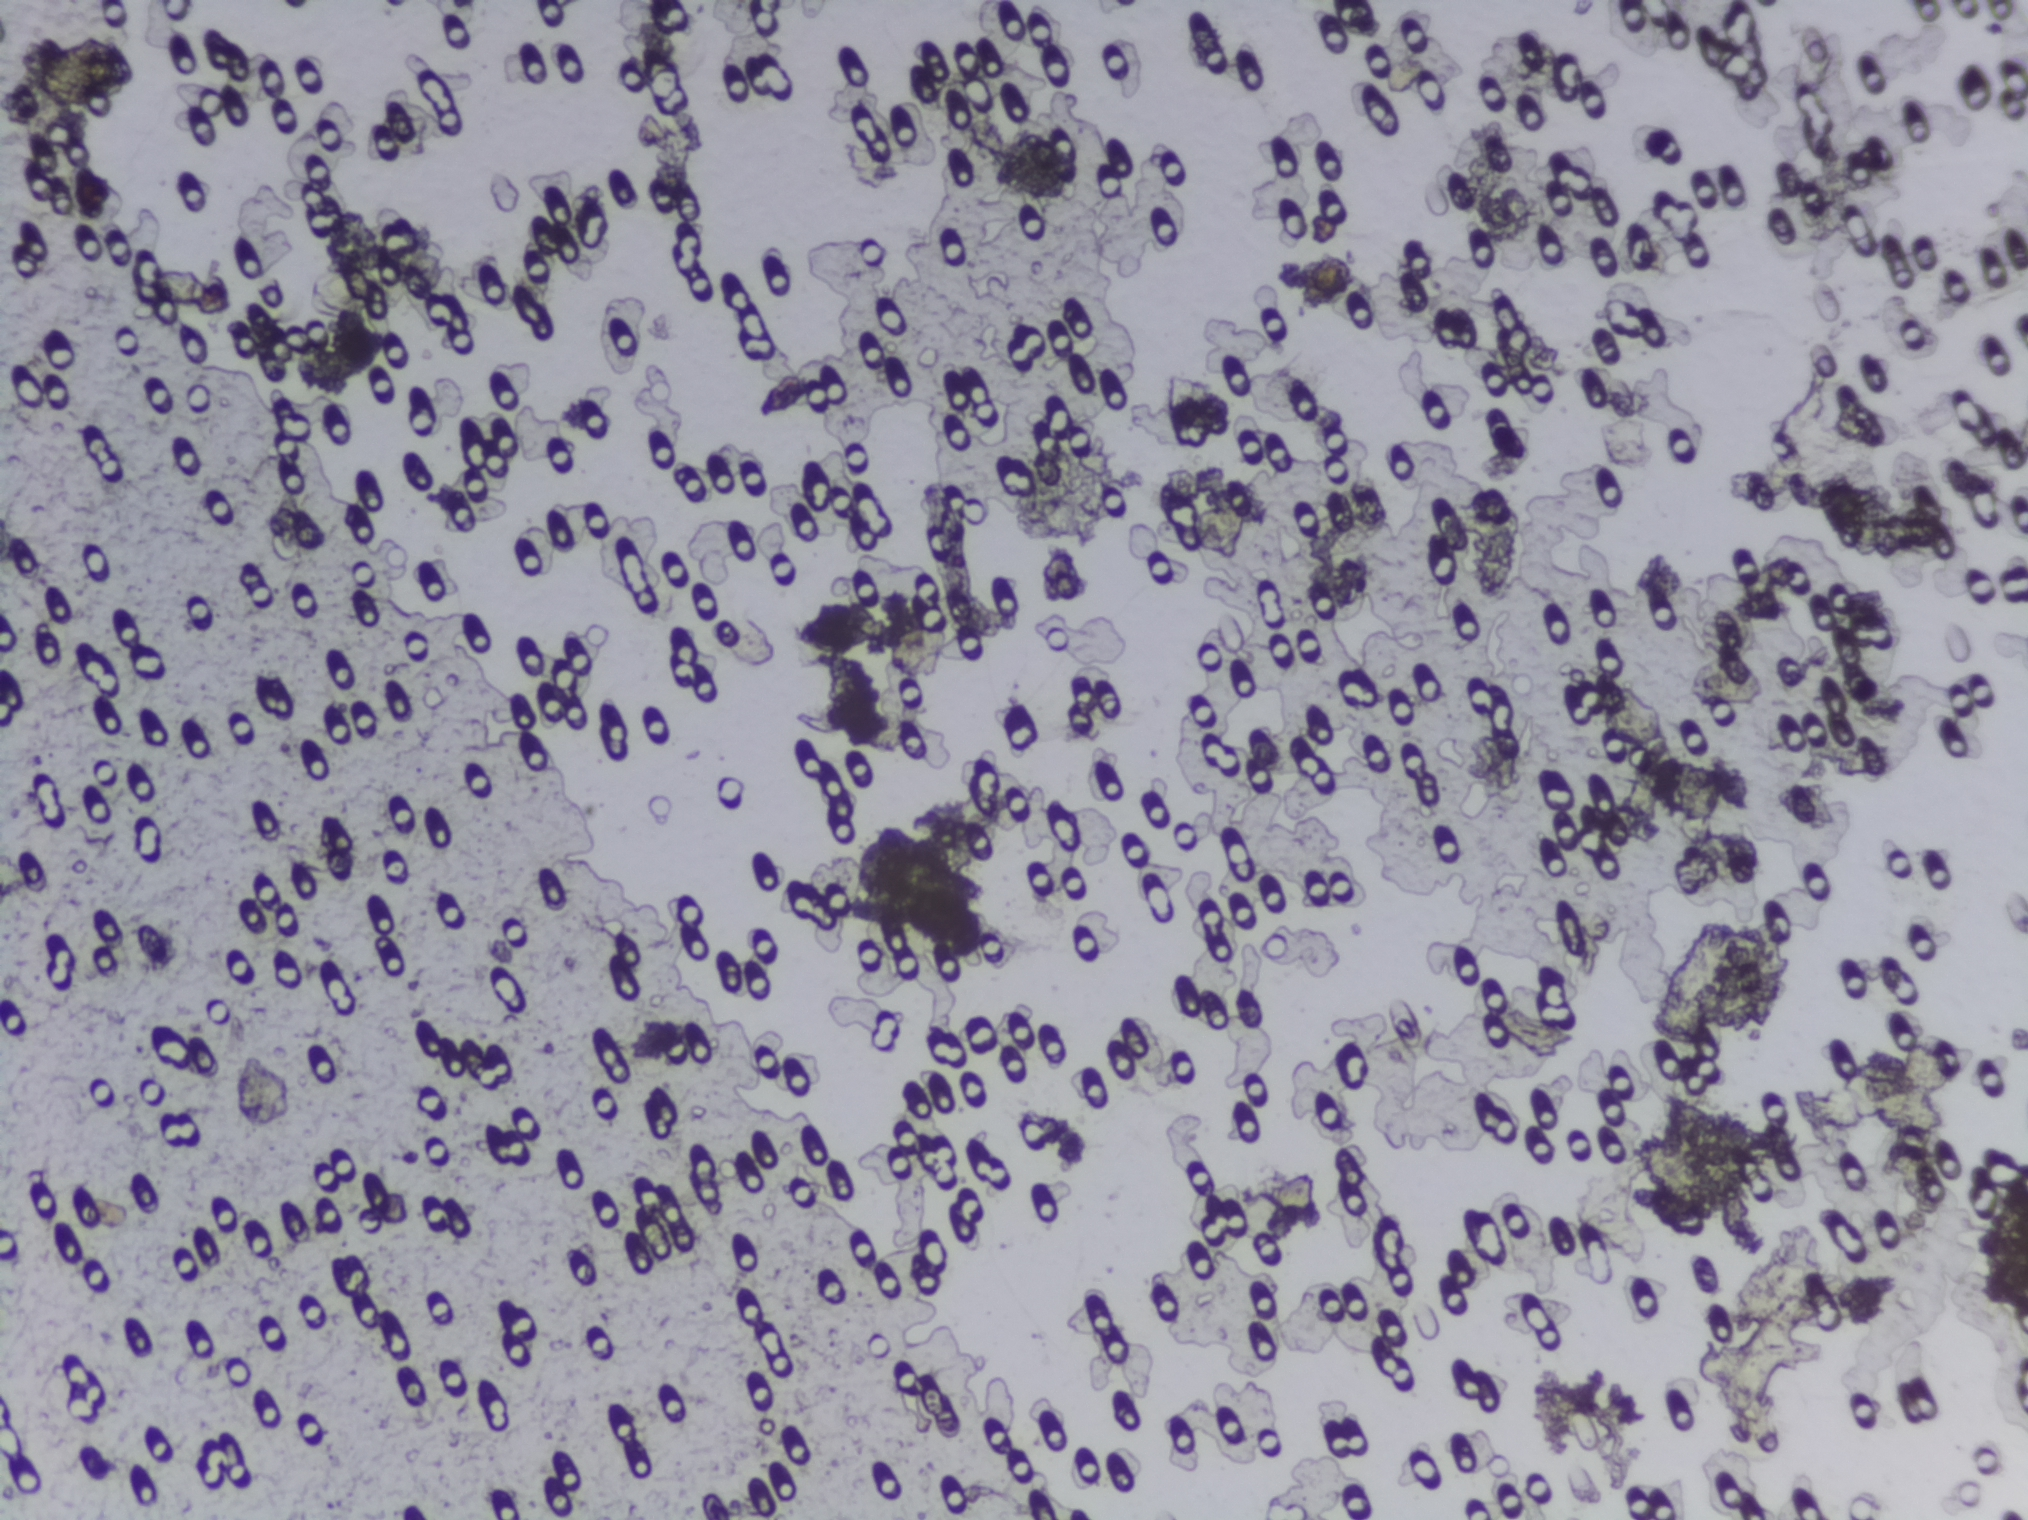
Urine filtration membrane under a 4× objective, photographed by an automated digital microscope.
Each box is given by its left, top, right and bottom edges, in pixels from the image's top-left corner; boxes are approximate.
Schistosoma eggs: none outlined.